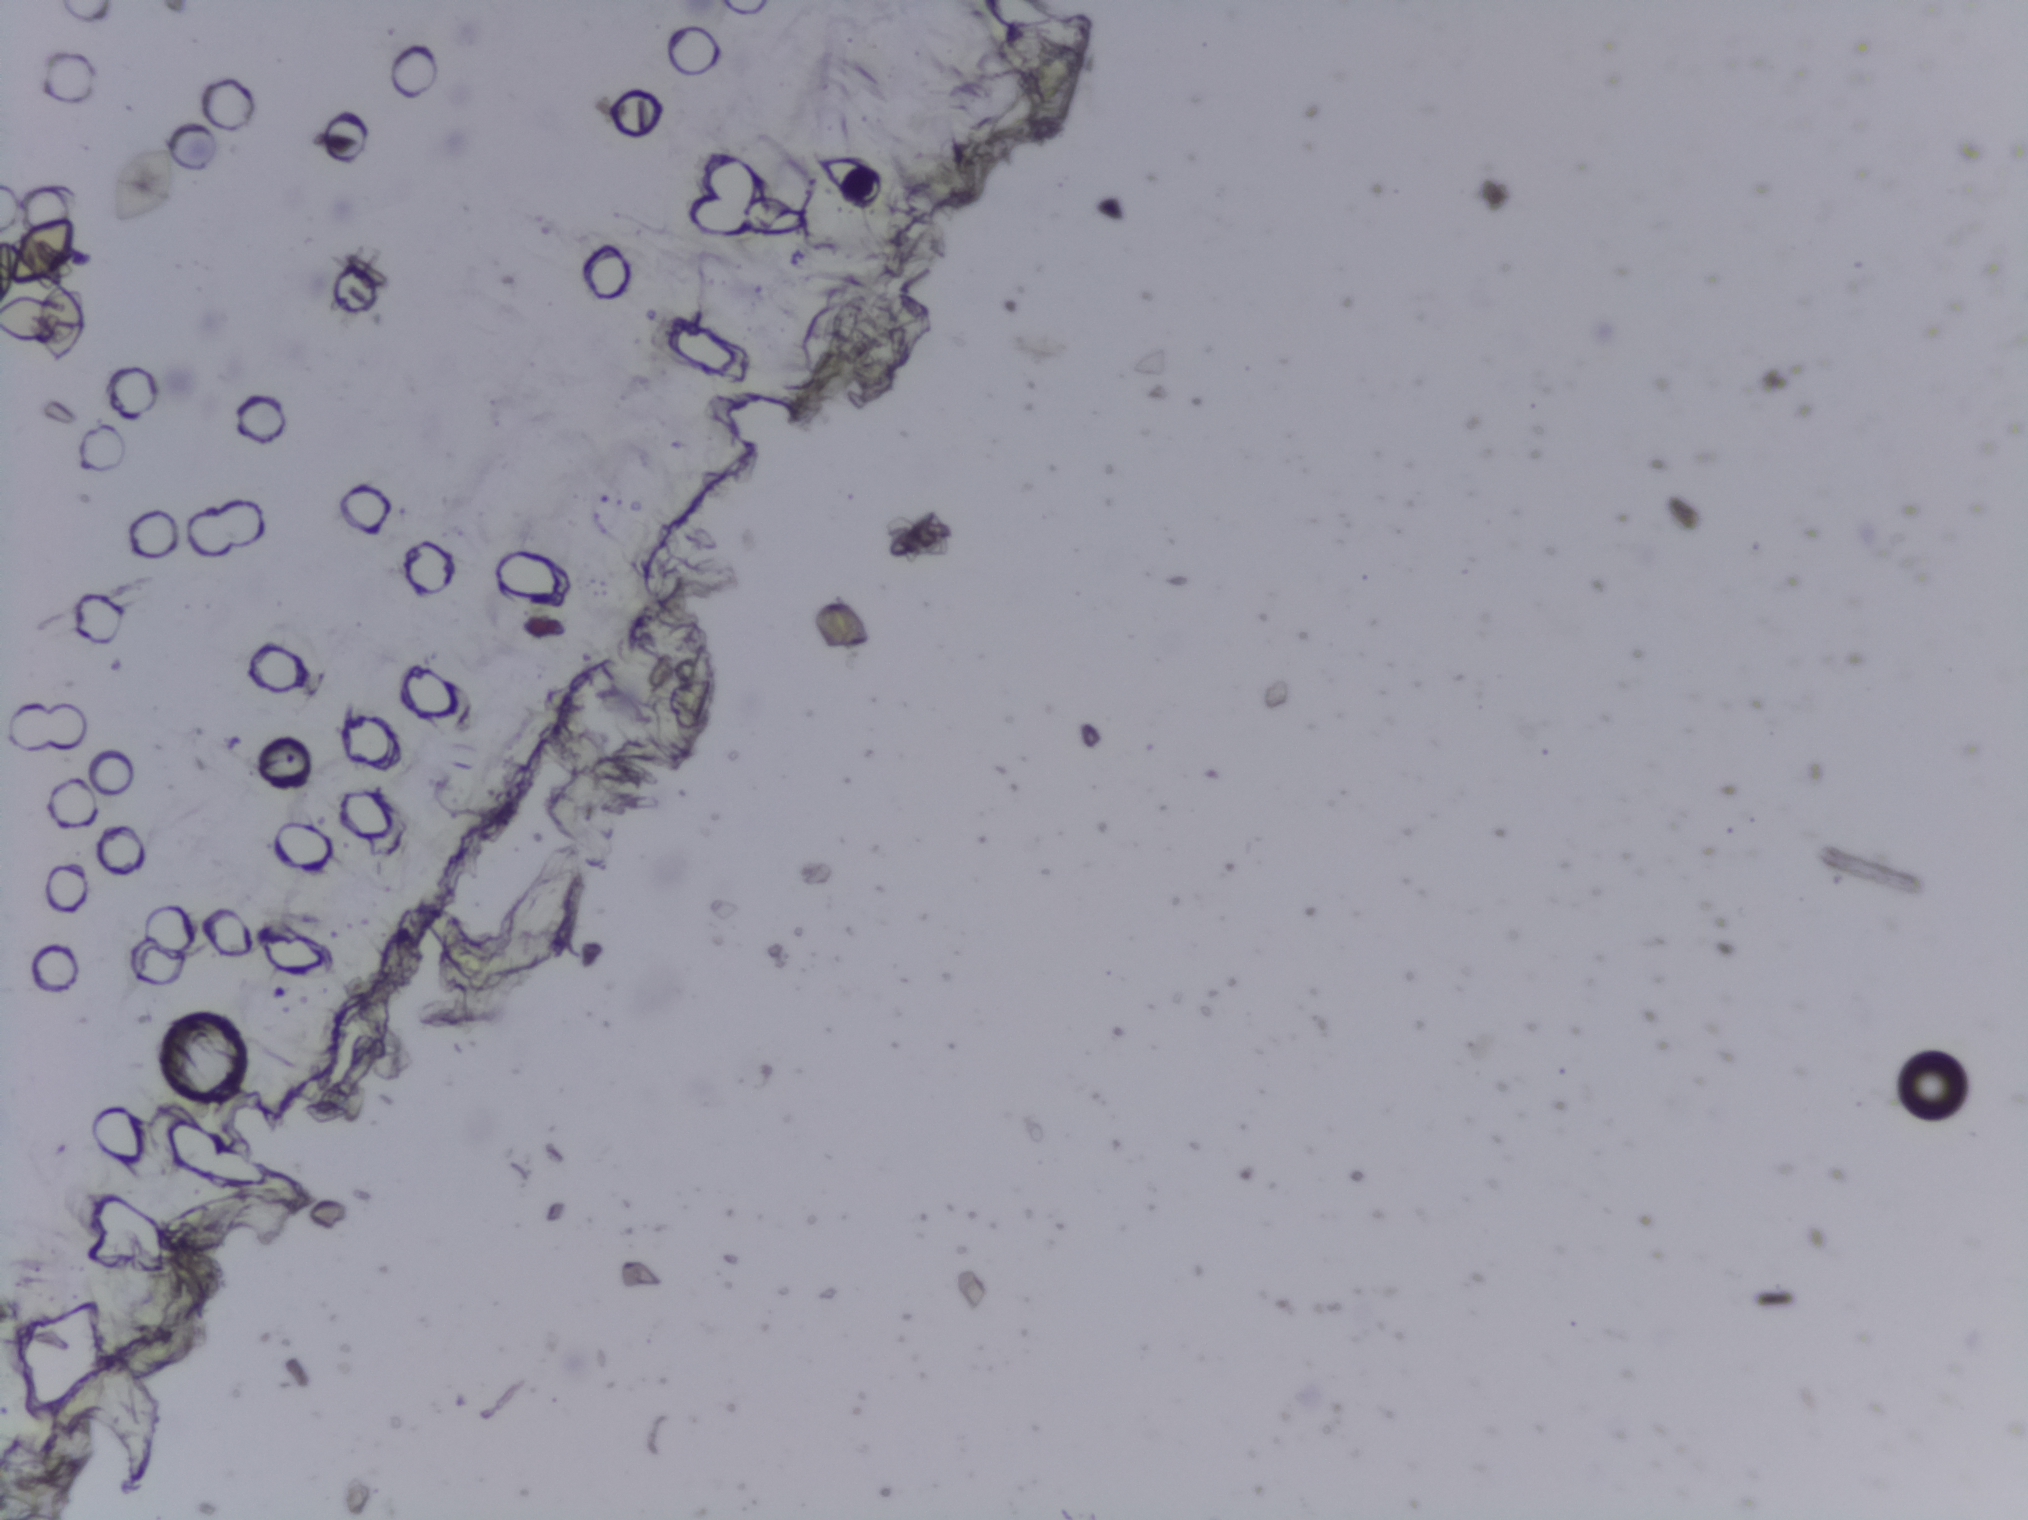
Urine filter membrane photographed through a 4× microscope objective.
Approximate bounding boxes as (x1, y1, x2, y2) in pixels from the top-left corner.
No area of this image was outlined as a Schistosoma egg.